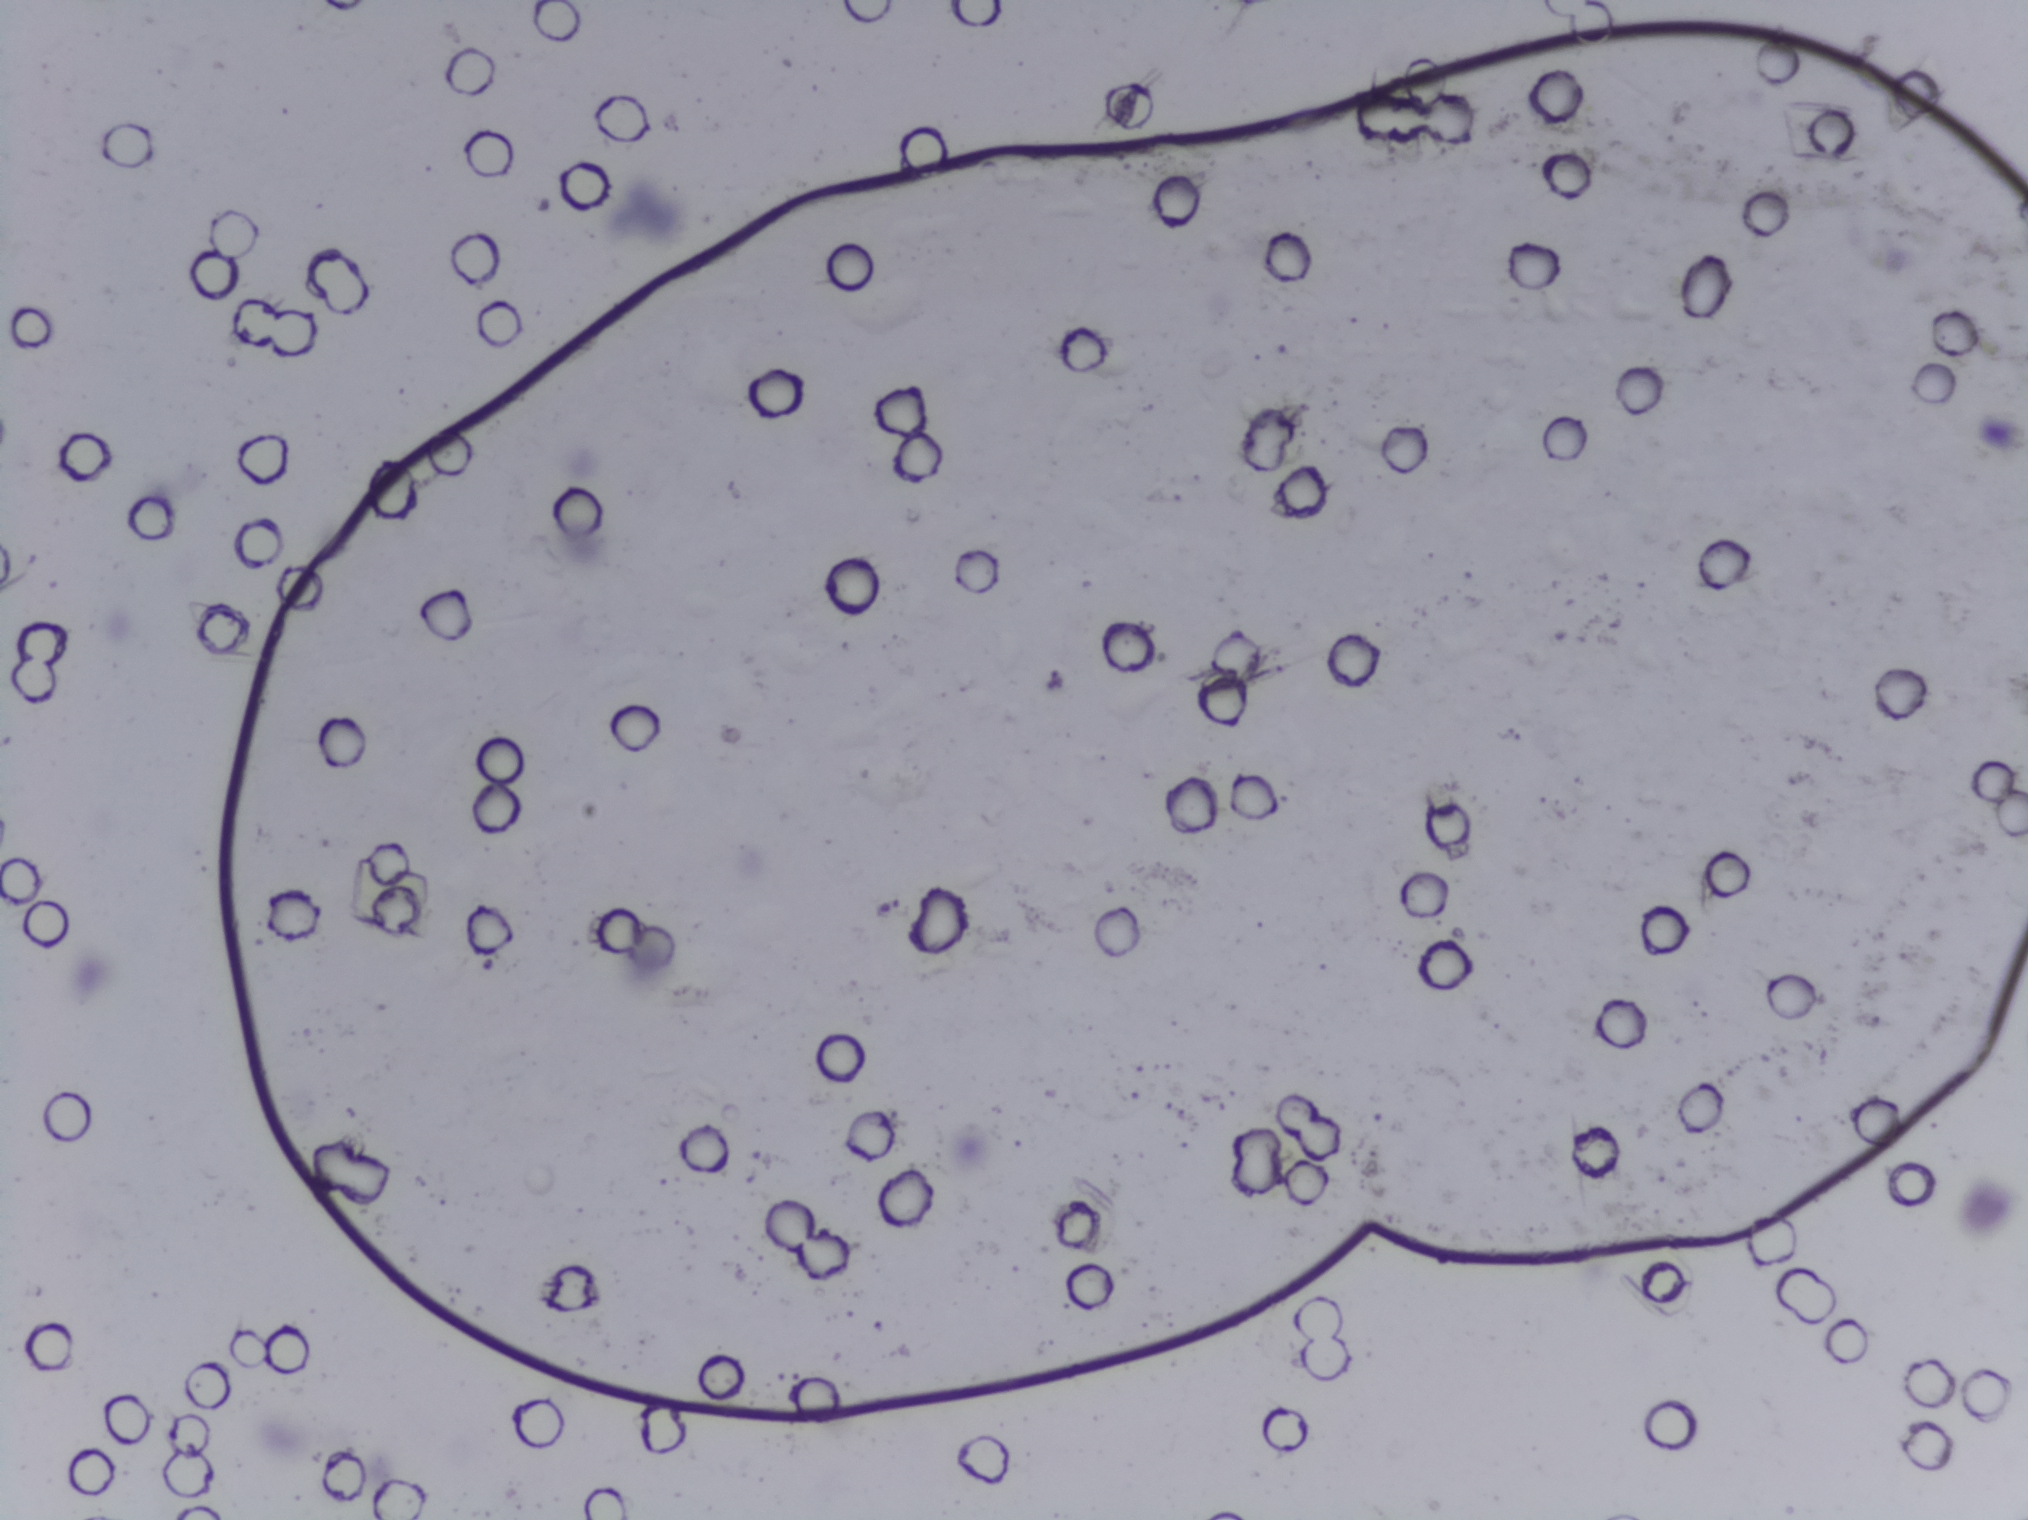
Urine filter membrane photographed through a 4× microscope objective.
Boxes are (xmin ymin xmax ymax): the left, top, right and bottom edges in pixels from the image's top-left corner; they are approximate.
The expert annotation outlines no Schistosoma egg in this image.